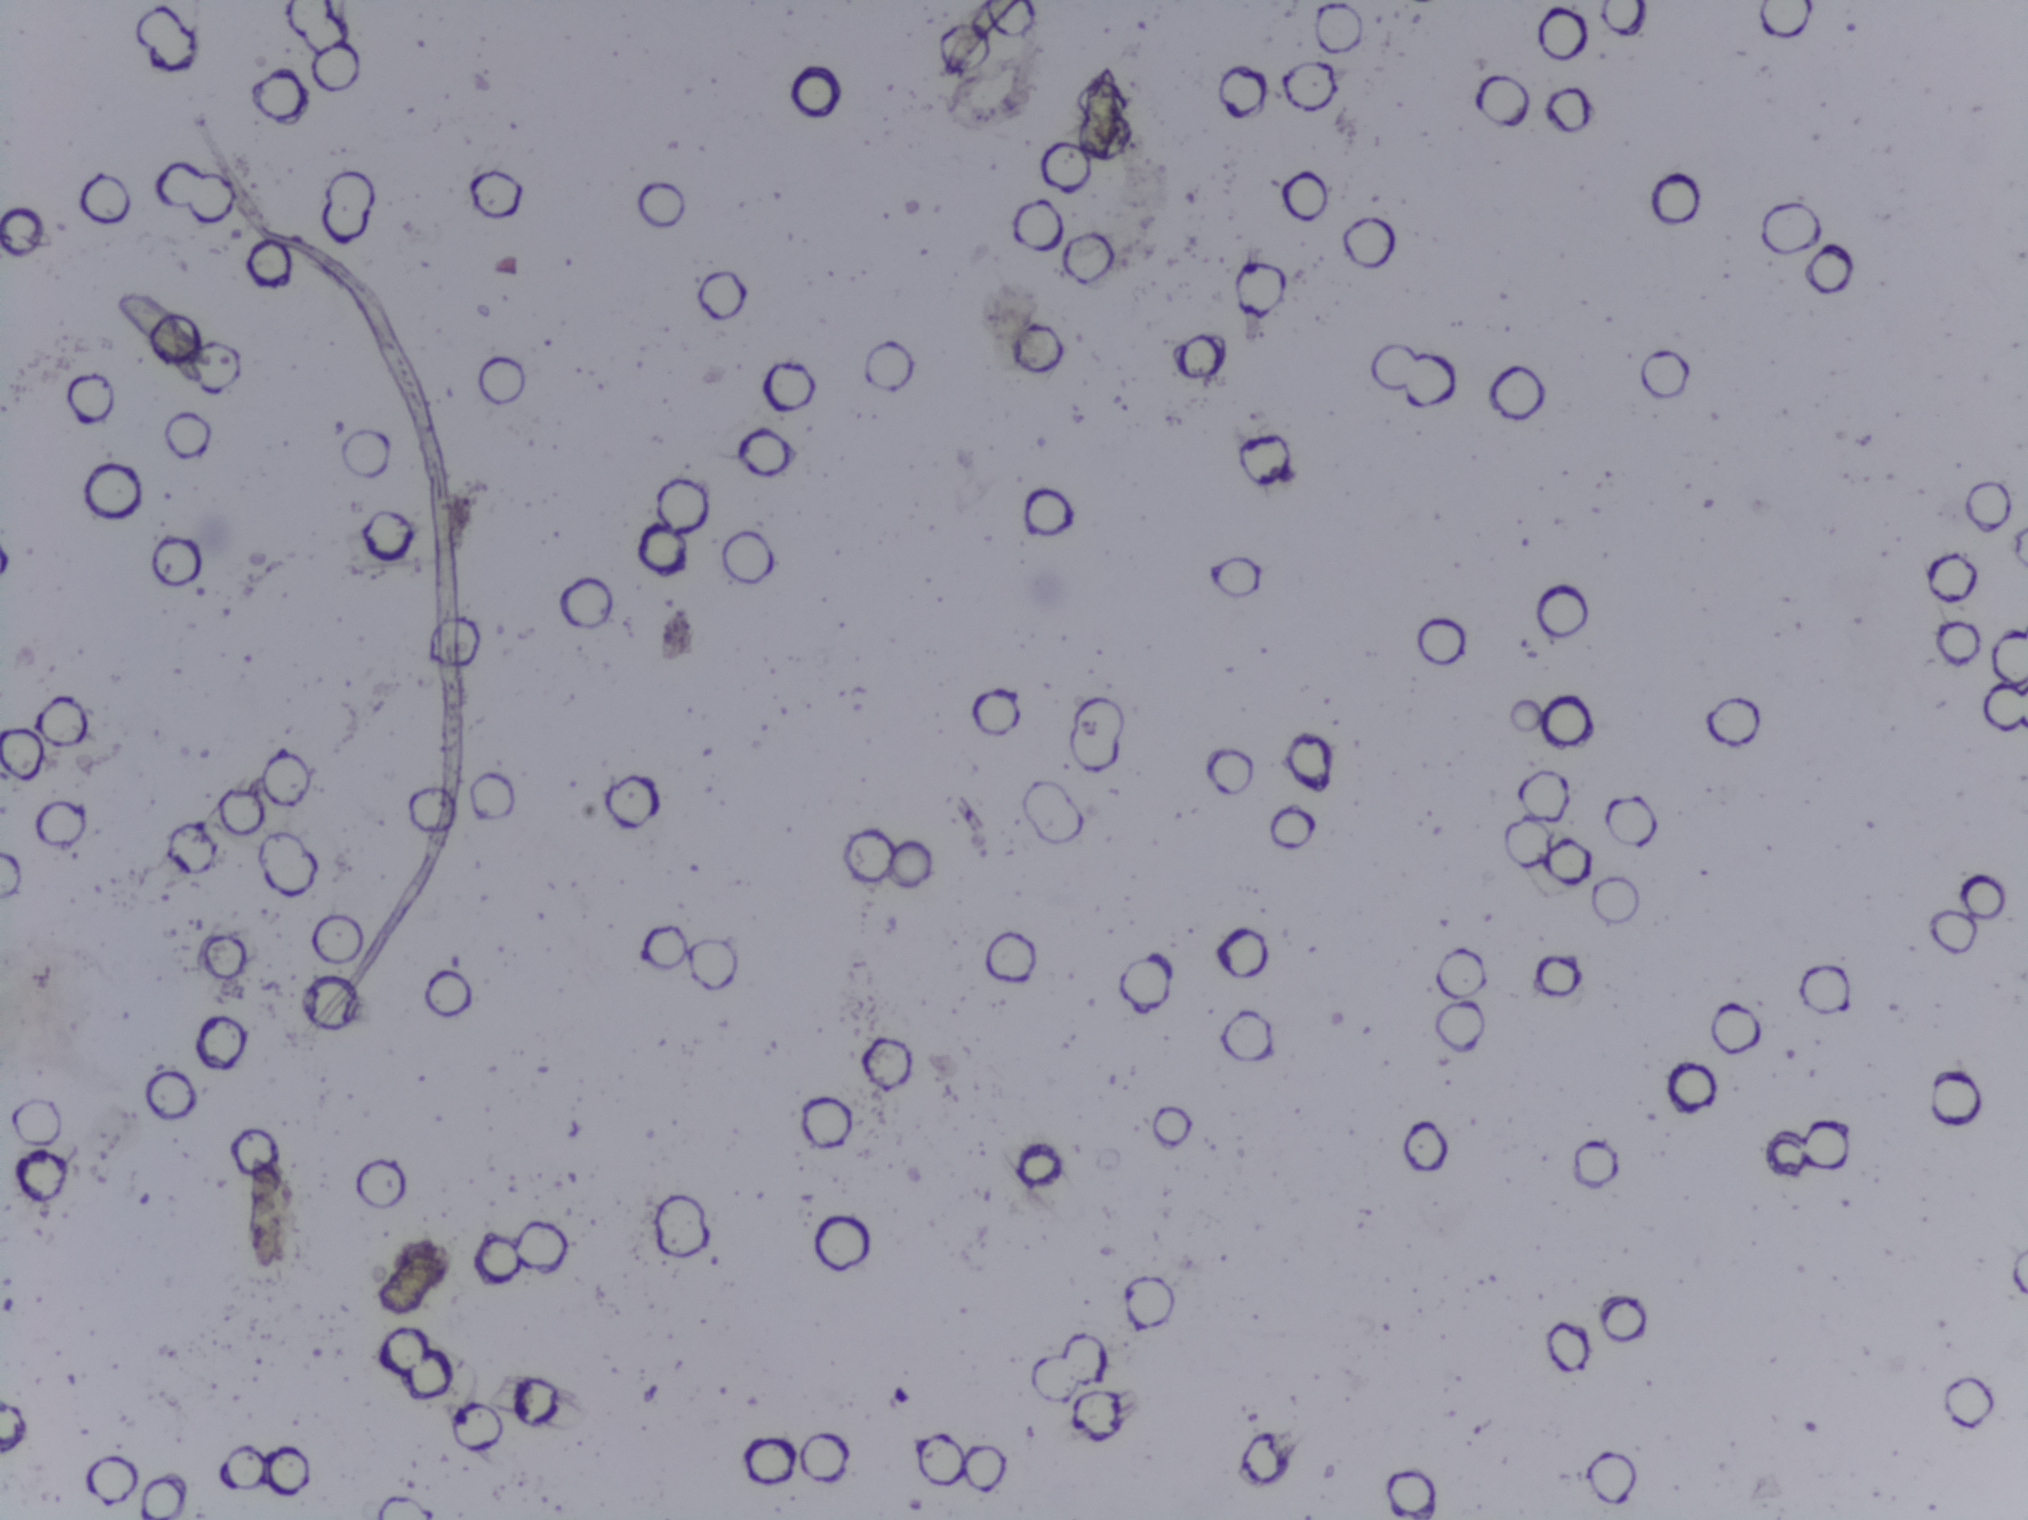
Photograph from an automated digital microscope: urine filter membrane, 4× objective.
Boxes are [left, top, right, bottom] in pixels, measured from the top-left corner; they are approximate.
Schistosoma eggs: none outlined.